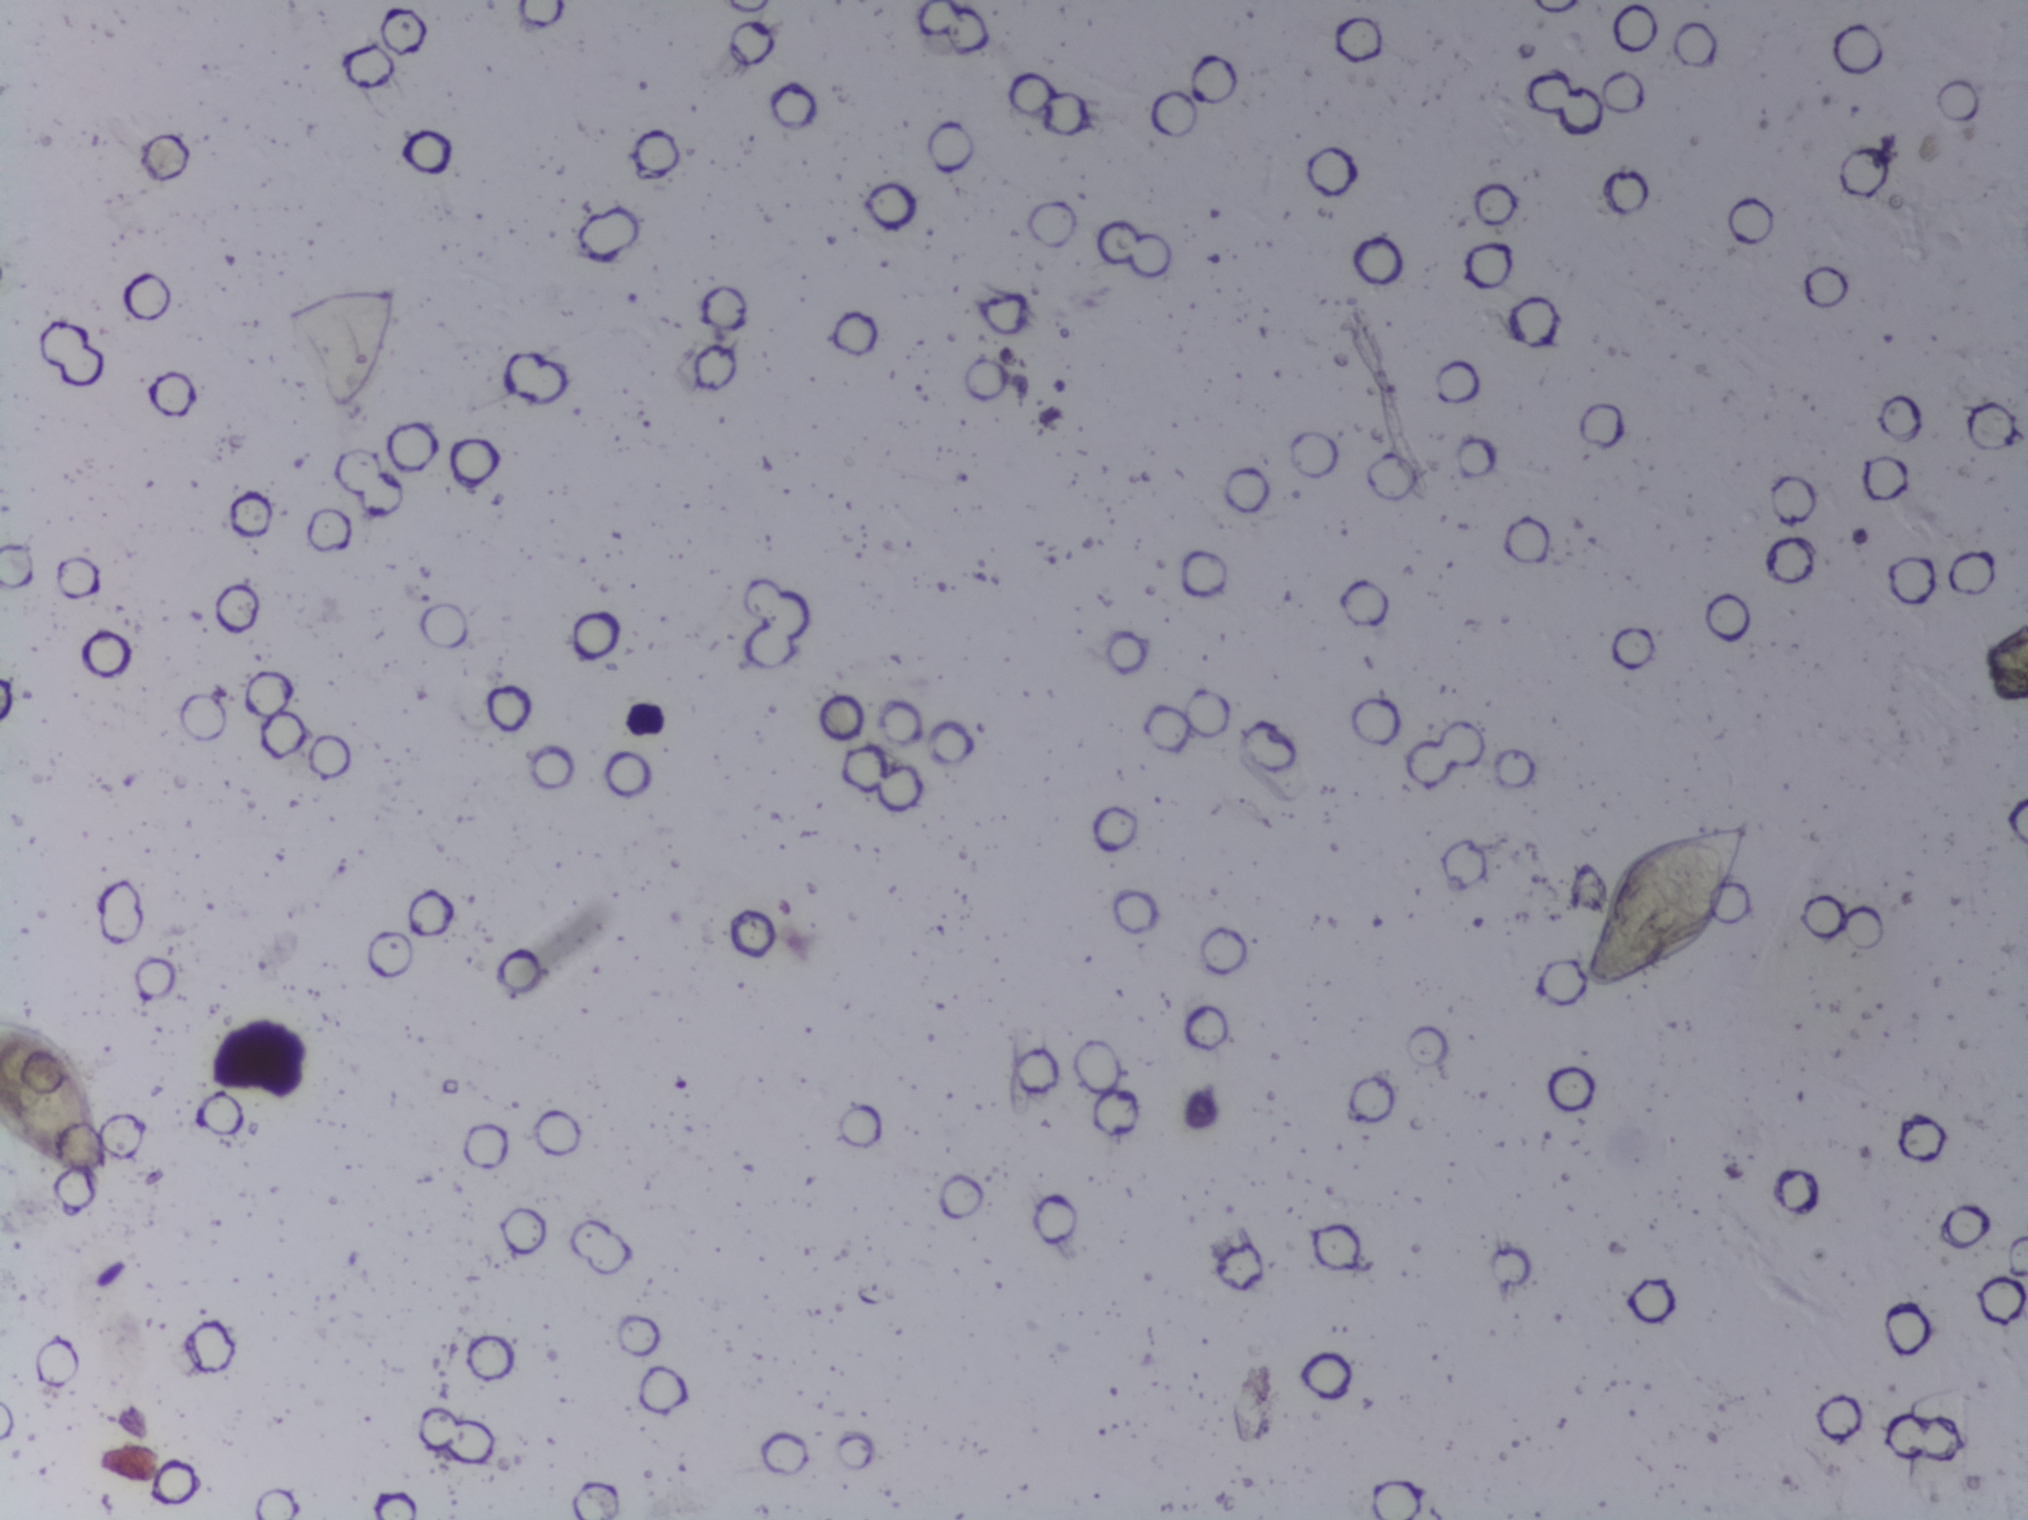
Microscope photograph (4× objective) of a membrane that a urine sample was filtered through.
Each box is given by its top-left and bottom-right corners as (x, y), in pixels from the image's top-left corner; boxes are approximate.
Schistosoma eggs, outlined areas: top-left (0, 1016), bottom-right (112, 1181) (reaching the left edge of the frame); top-left (1582, 816), bottom-right (1751, 993). An outlined area can hold more than one egg. A marked egg may occasionally be S. mansoni rather than S. haematobium.